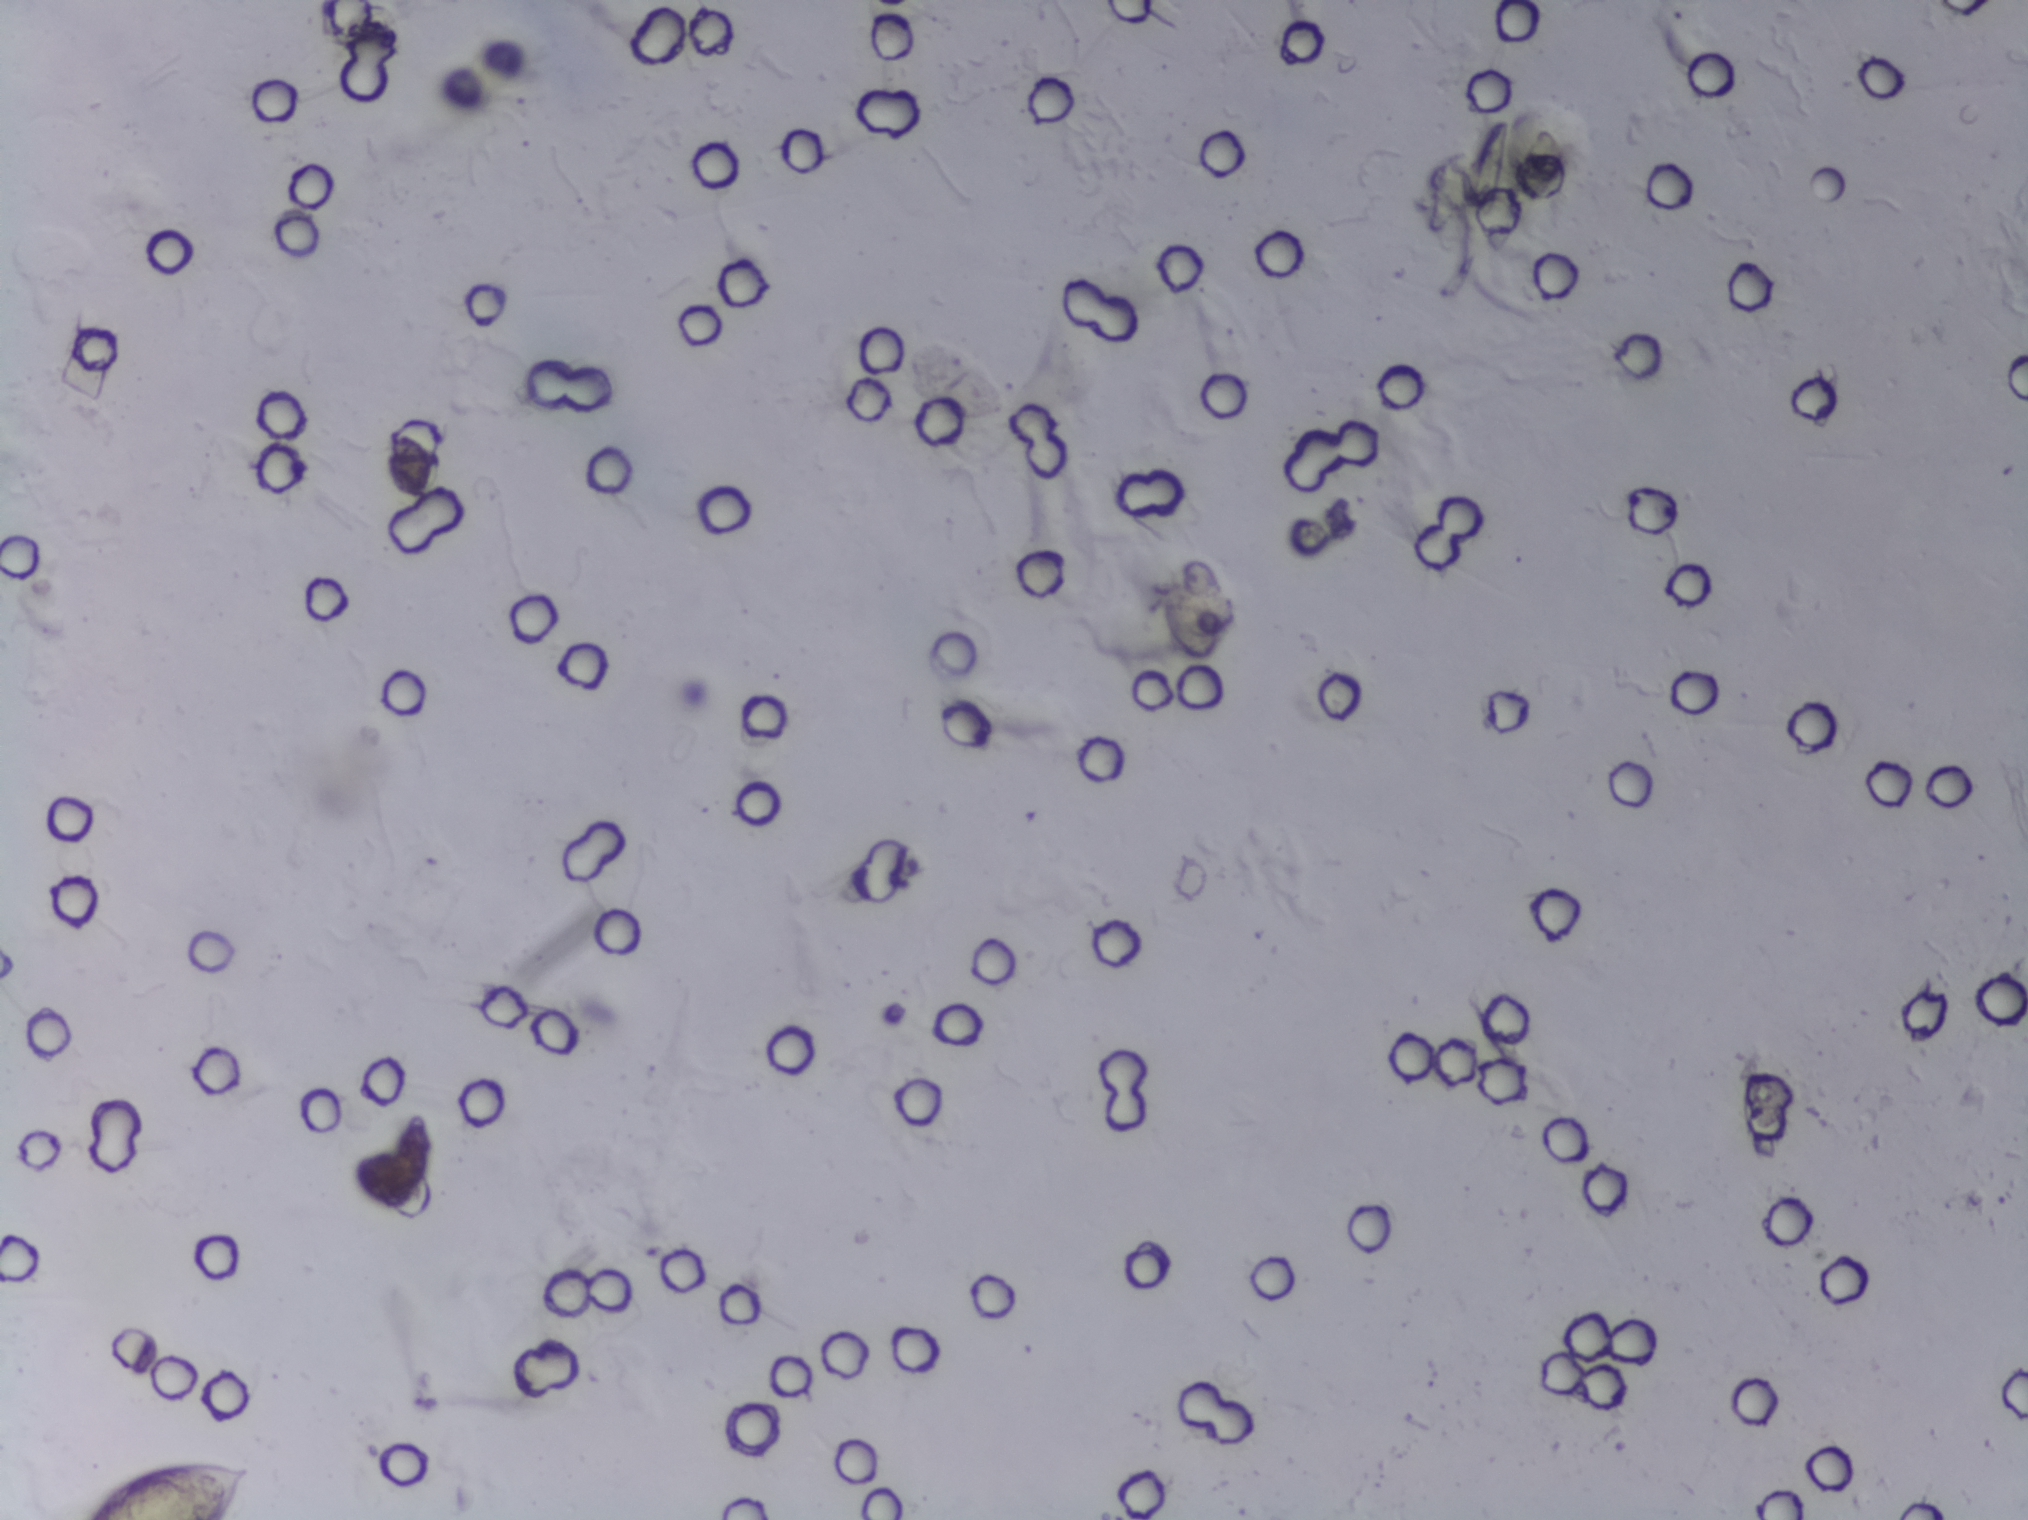
Photomicrograph of a urine filtration membrane, 4× objective. The field of view is about 1.5 mm × 1.1 mm.
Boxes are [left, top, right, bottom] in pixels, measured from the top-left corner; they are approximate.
Schistosoma egg areas, outlined: [79, 1460, 254, 1519] (reaching the bottom edge of the frame). About 0.2% of the image's pixels are marked (the marked pixels themselves, not the box around them). An outlined area can hold more than one egg.